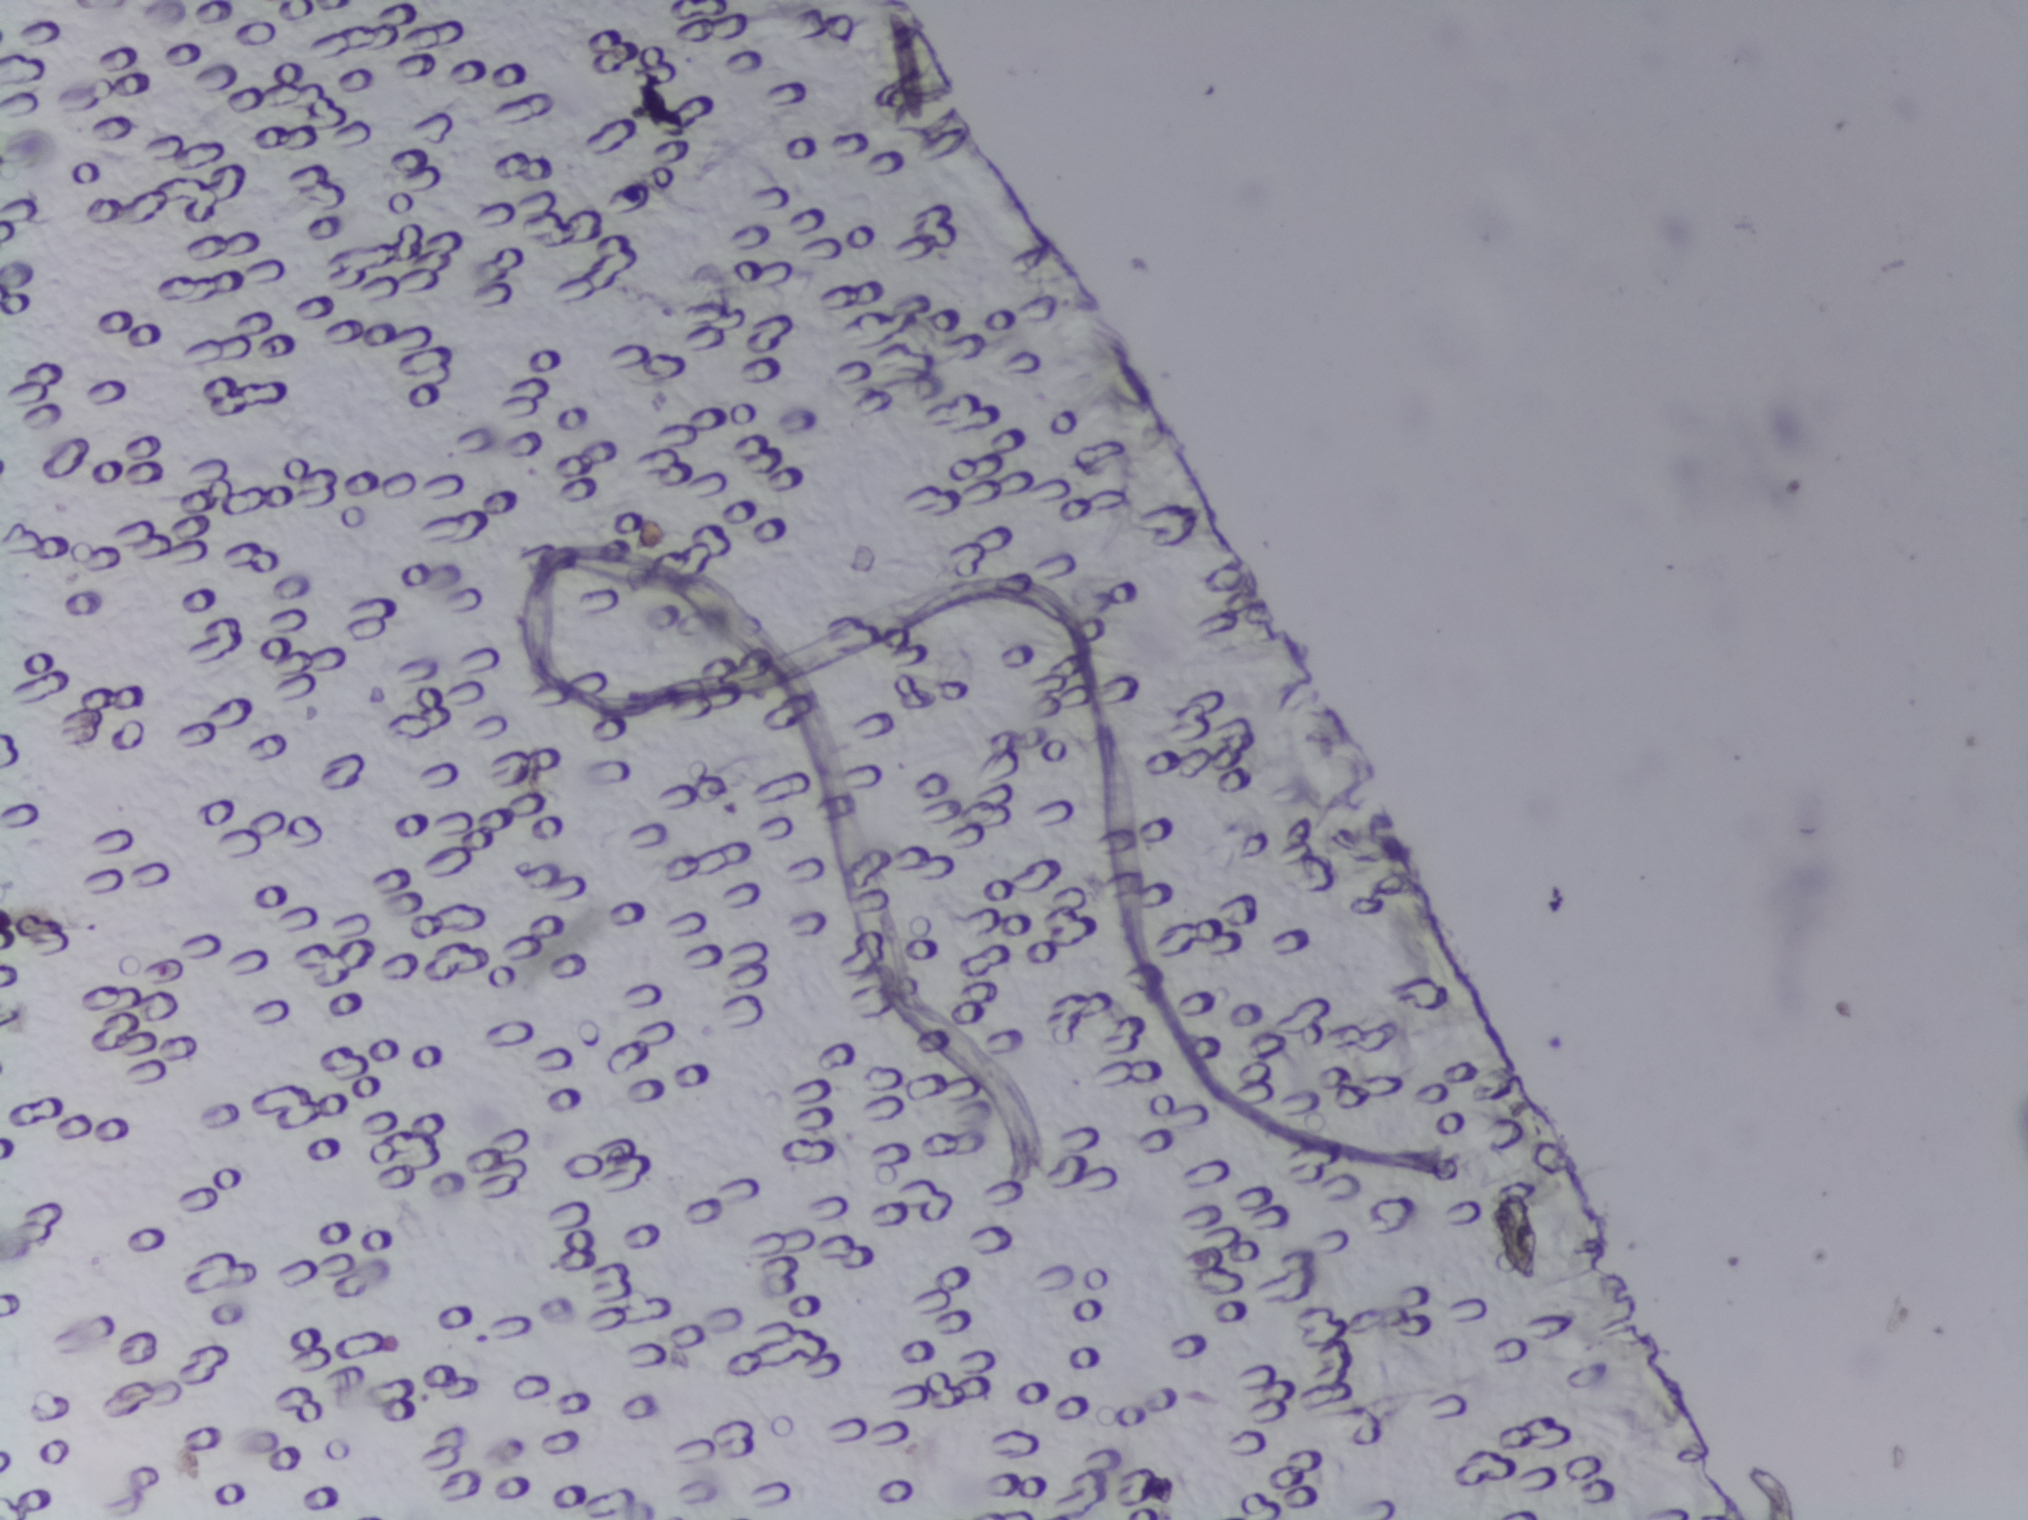
Photograph from an automated digital microscope: urine filter membrane, 4× objective.
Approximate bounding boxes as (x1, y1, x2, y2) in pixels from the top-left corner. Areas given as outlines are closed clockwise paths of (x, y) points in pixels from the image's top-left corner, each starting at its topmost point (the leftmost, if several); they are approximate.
Schistosoma eggs: none outlined.